Photograph from an automated digital microscope: urine filter membrane, 4× objective.
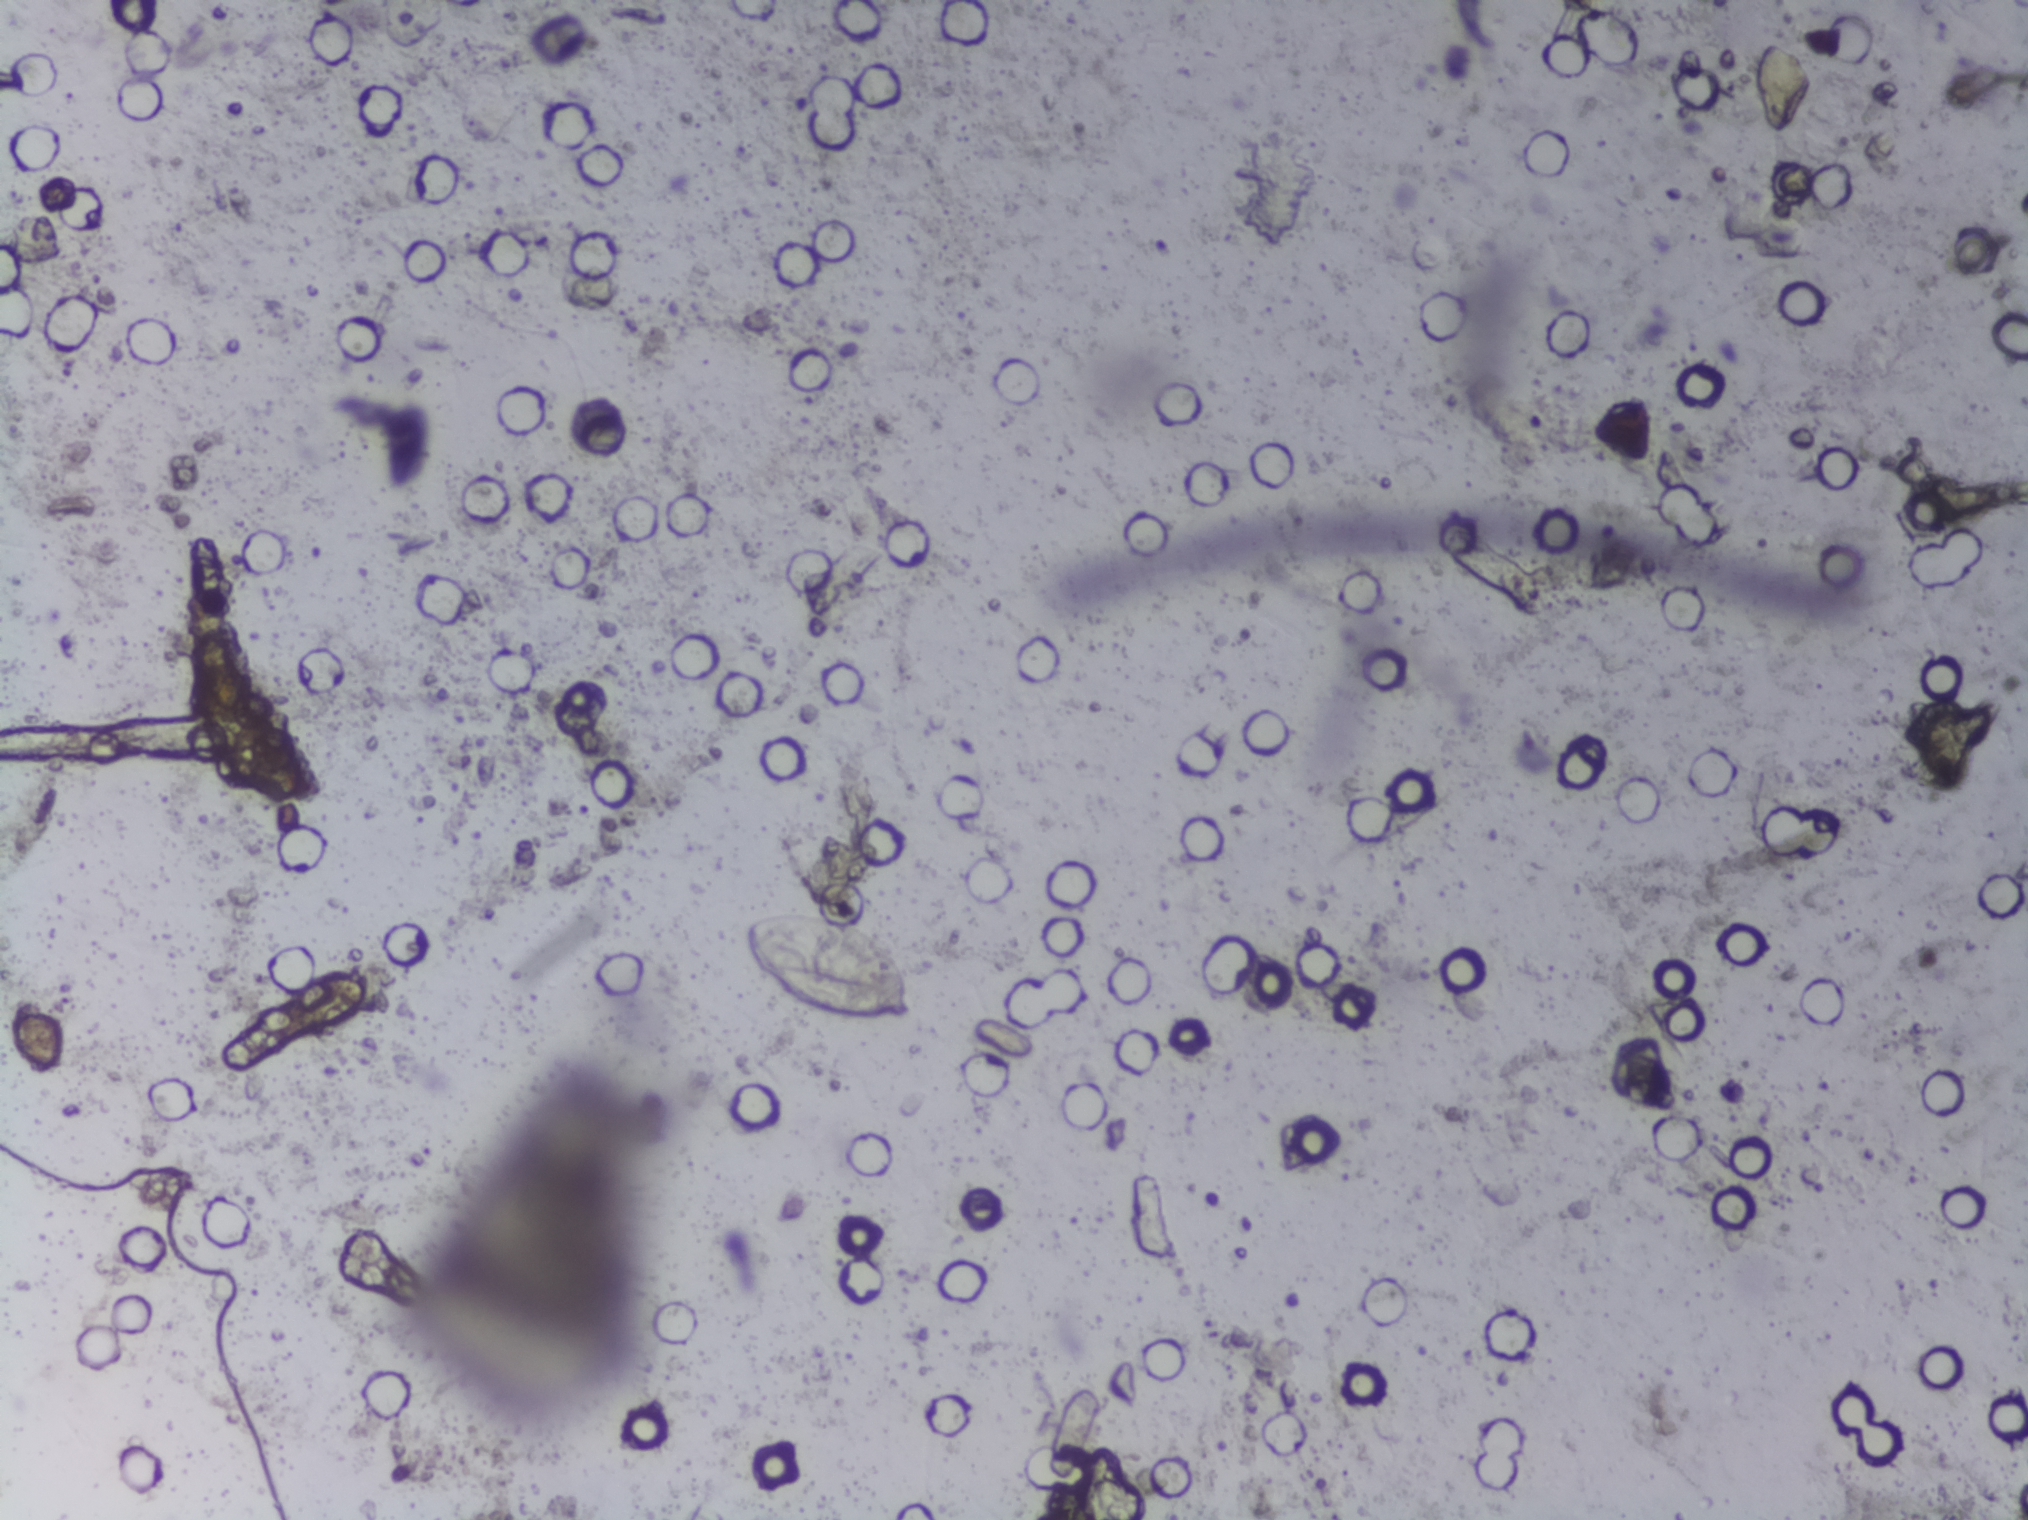
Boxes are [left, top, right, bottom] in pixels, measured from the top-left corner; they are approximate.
Findings: one area outlined as Schistosoma eggs. Location: [744, 910, 917, 1025]. A single outlined area may contain several eggs.